Photomicrograph of a urine filtration membrane, 4× objective.
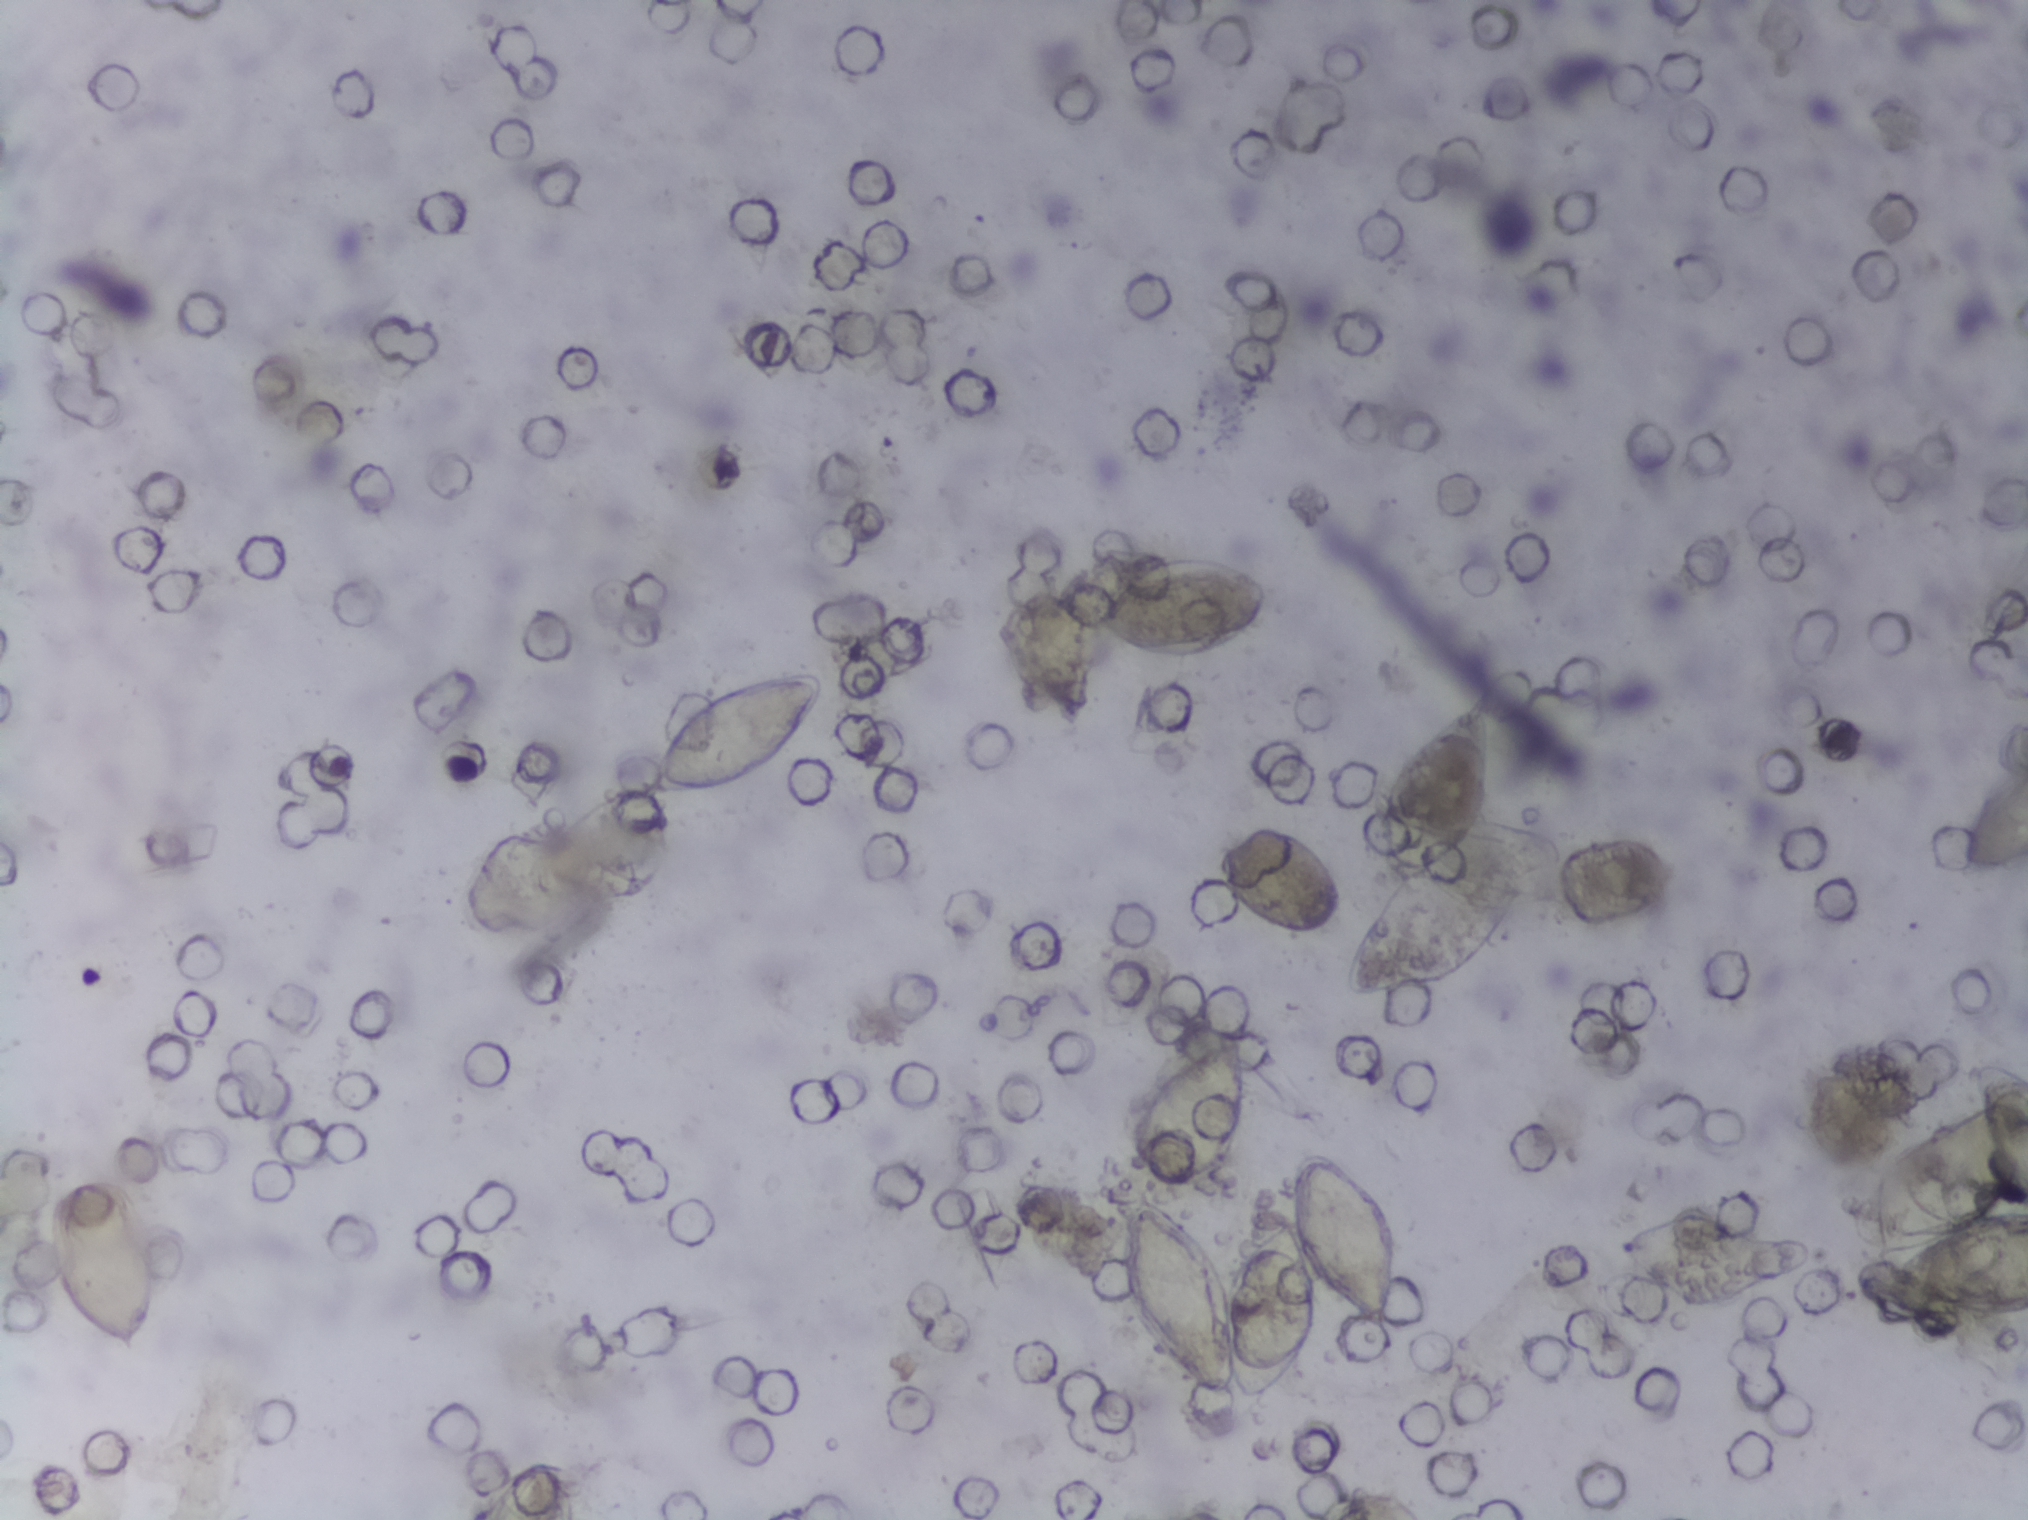
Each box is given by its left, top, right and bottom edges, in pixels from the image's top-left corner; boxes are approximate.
The expert annotation outlines Schistosoma eggs at (left=48, top=1178, right=159, bottom=1361); (left=646, top=670, right=826, bottom=795); (left=1087, top=552, right=1269, bottom=665); (left=1121, top=1152, right=1396, bottom=1400); (left=1132, top=1021, right=1248, bottom=1190); (left=1378, top=690, right=1492, bottom=885); (left=1865, top=1064, right=2027, bottom=1316) (reaching the right edge of the frame); (left=1960, top=744, right=2027, bottom=879) (reaching the right edge of the frame). A single outlined area may contain several eggs.